Urine filter membrane photographed through a 4× microscope objective.
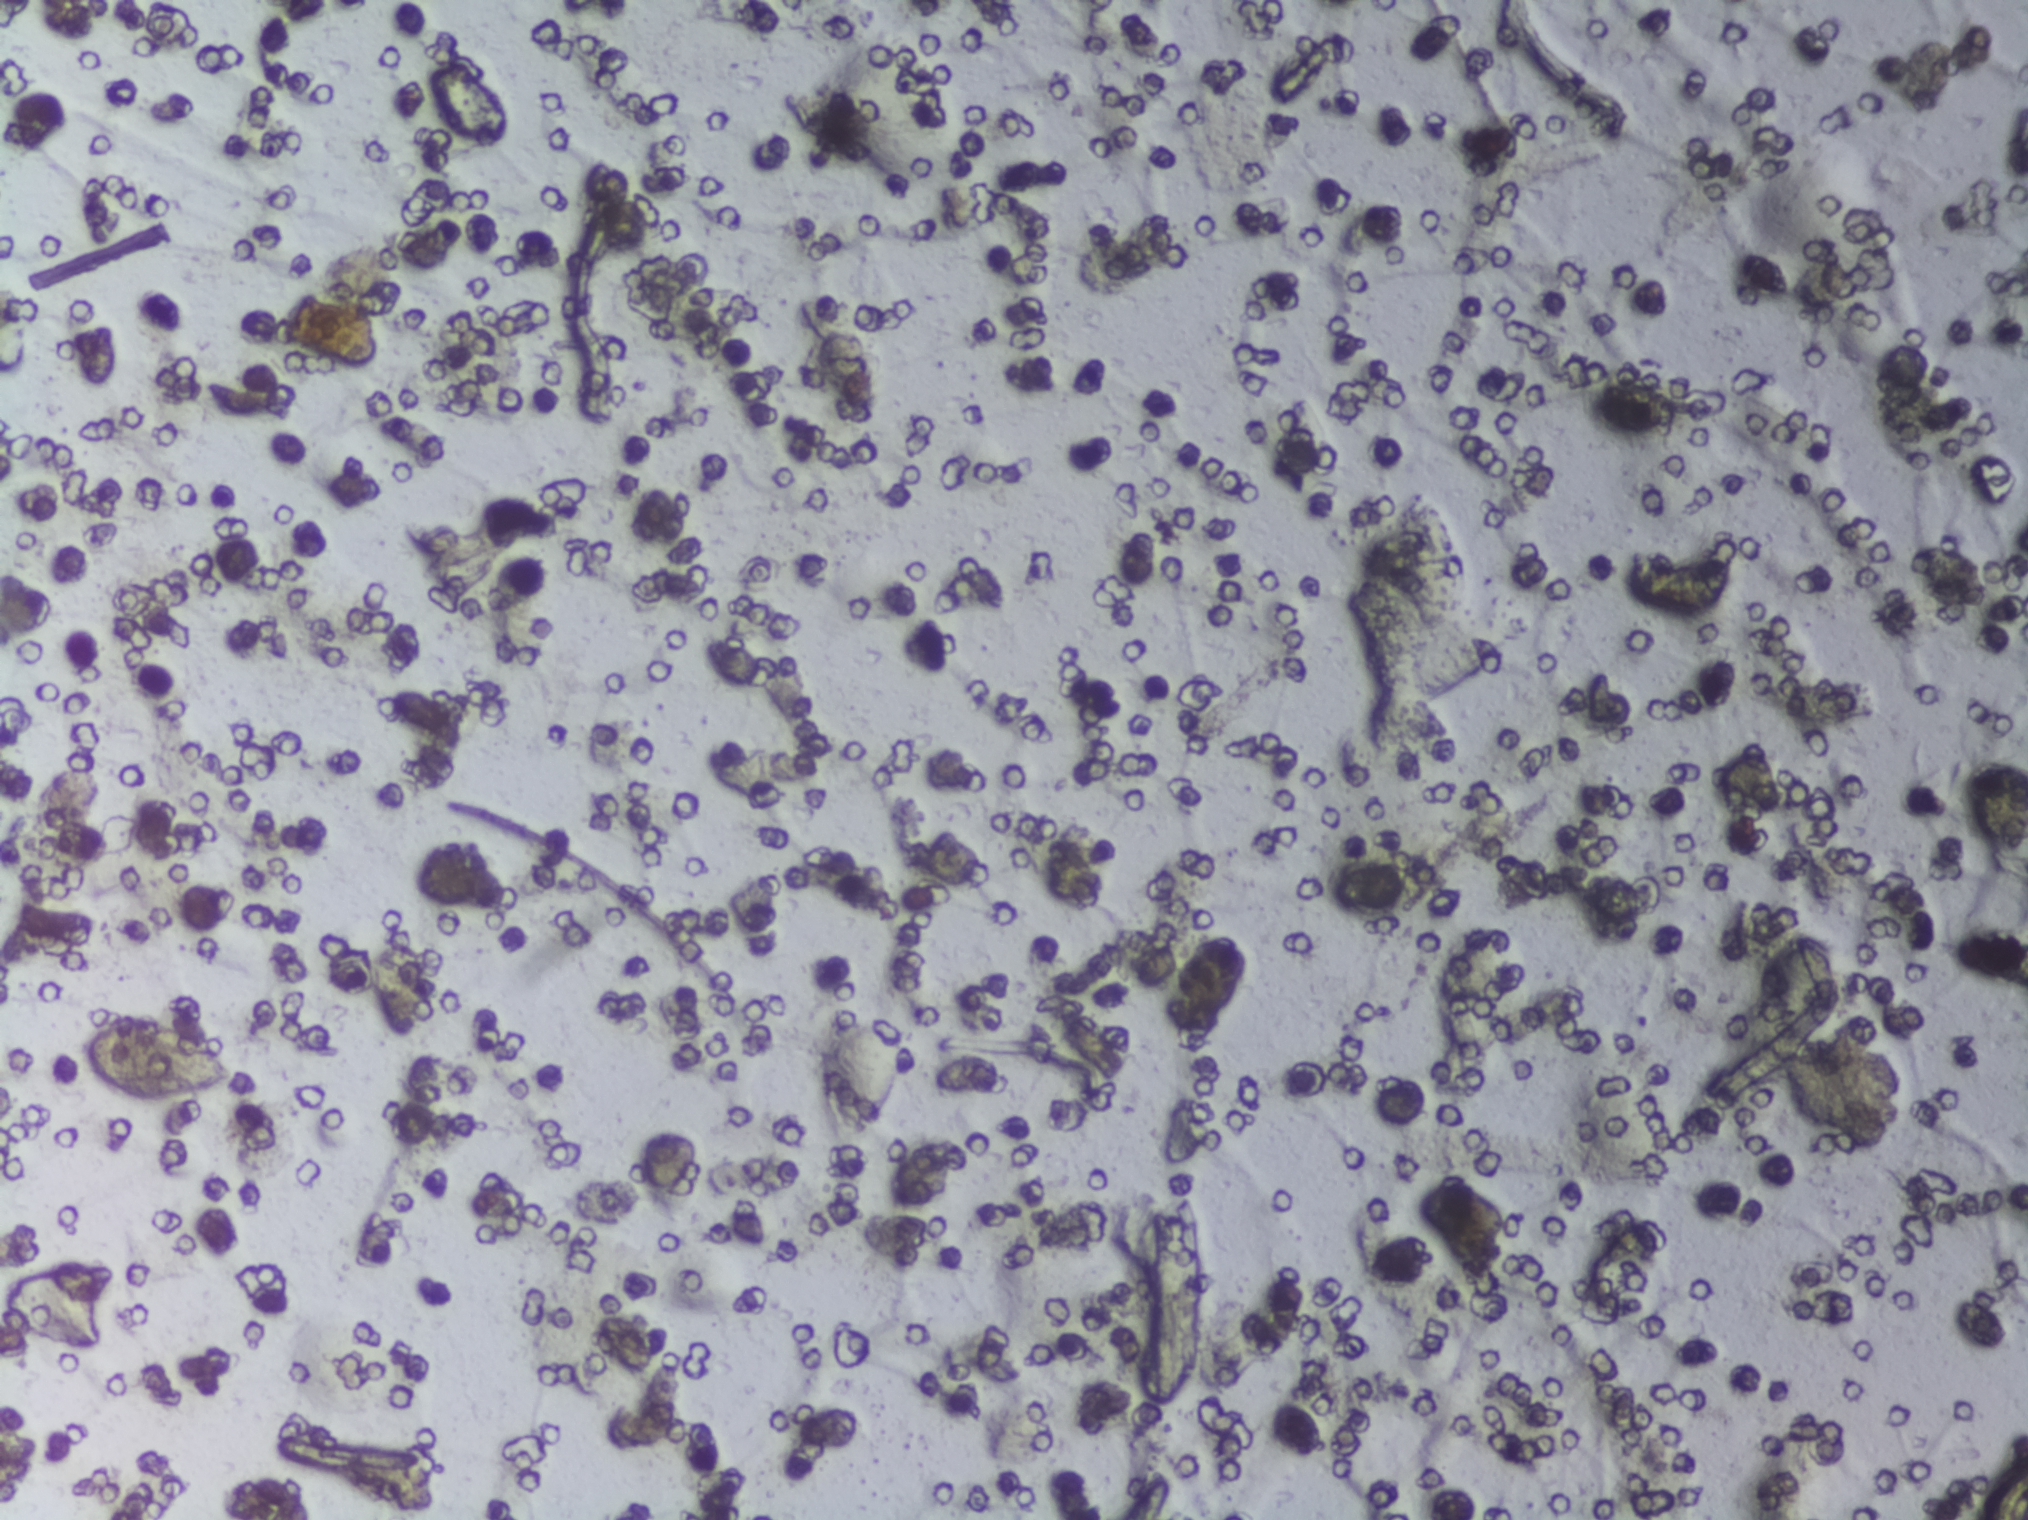
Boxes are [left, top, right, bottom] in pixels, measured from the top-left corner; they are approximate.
Schistosoma eggs are outlined in one area of this image: [81, 1016, 237, 1104]. Eggs that touch can end up inside the same outlined area.